One field of view of a urine filter membrane, 4× objective, 2028 × 1520 pixels. Field of view: about 1.5 mm wide and 1.1 mm high.
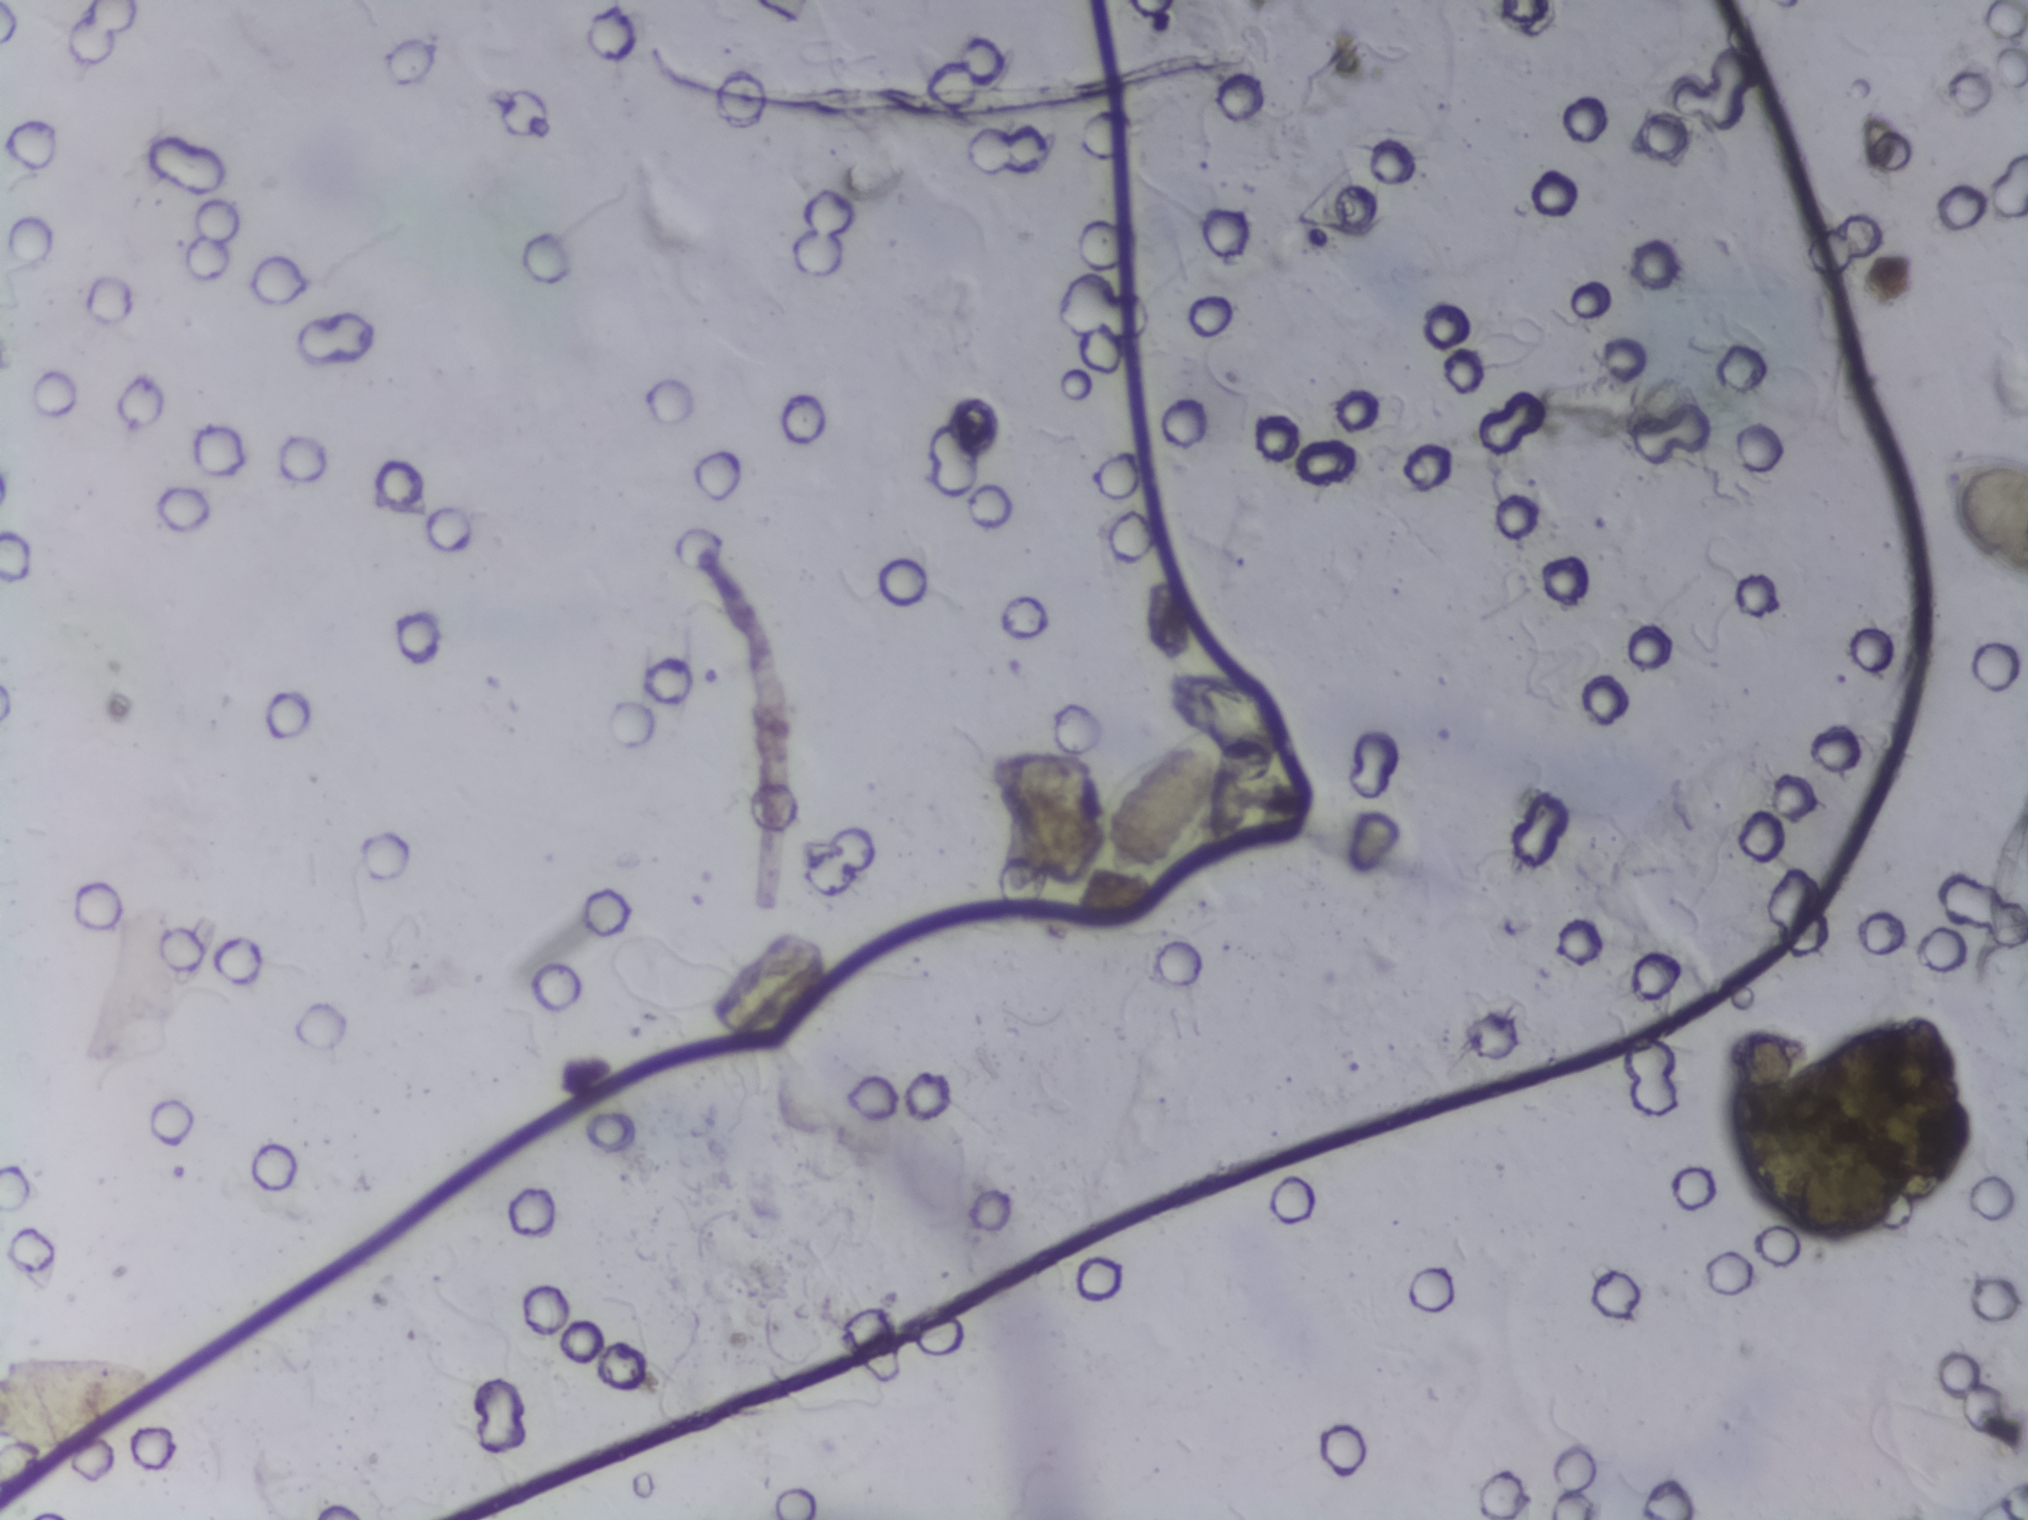
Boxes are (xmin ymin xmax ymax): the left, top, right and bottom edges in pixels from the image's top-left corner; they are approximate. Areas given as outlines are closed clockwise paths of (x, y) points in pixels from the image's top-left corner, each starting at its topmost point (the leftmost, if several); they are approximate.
Two areas of this image are outlined as Schistosoma eggs, from left to right: outline (1170, 662), (1180, 664), (1177, 669), (1225, 672), (1251, 685), (1270, 712), (1282, 749), (1271, 756), (1229, 757), (1227, 797), (1196, 852), (1117, 894), (1098, 890), (1089, 864), (1113, 786), (1189, 730), (1165, 702) and box (xmin=1938 ymin=447 xmax=2027 ymax=591) (reaching the right edge of the frame). Marked pixels, not the box and the outline around them: about 1.0% of the image. An outlined area can hold more than one egg.